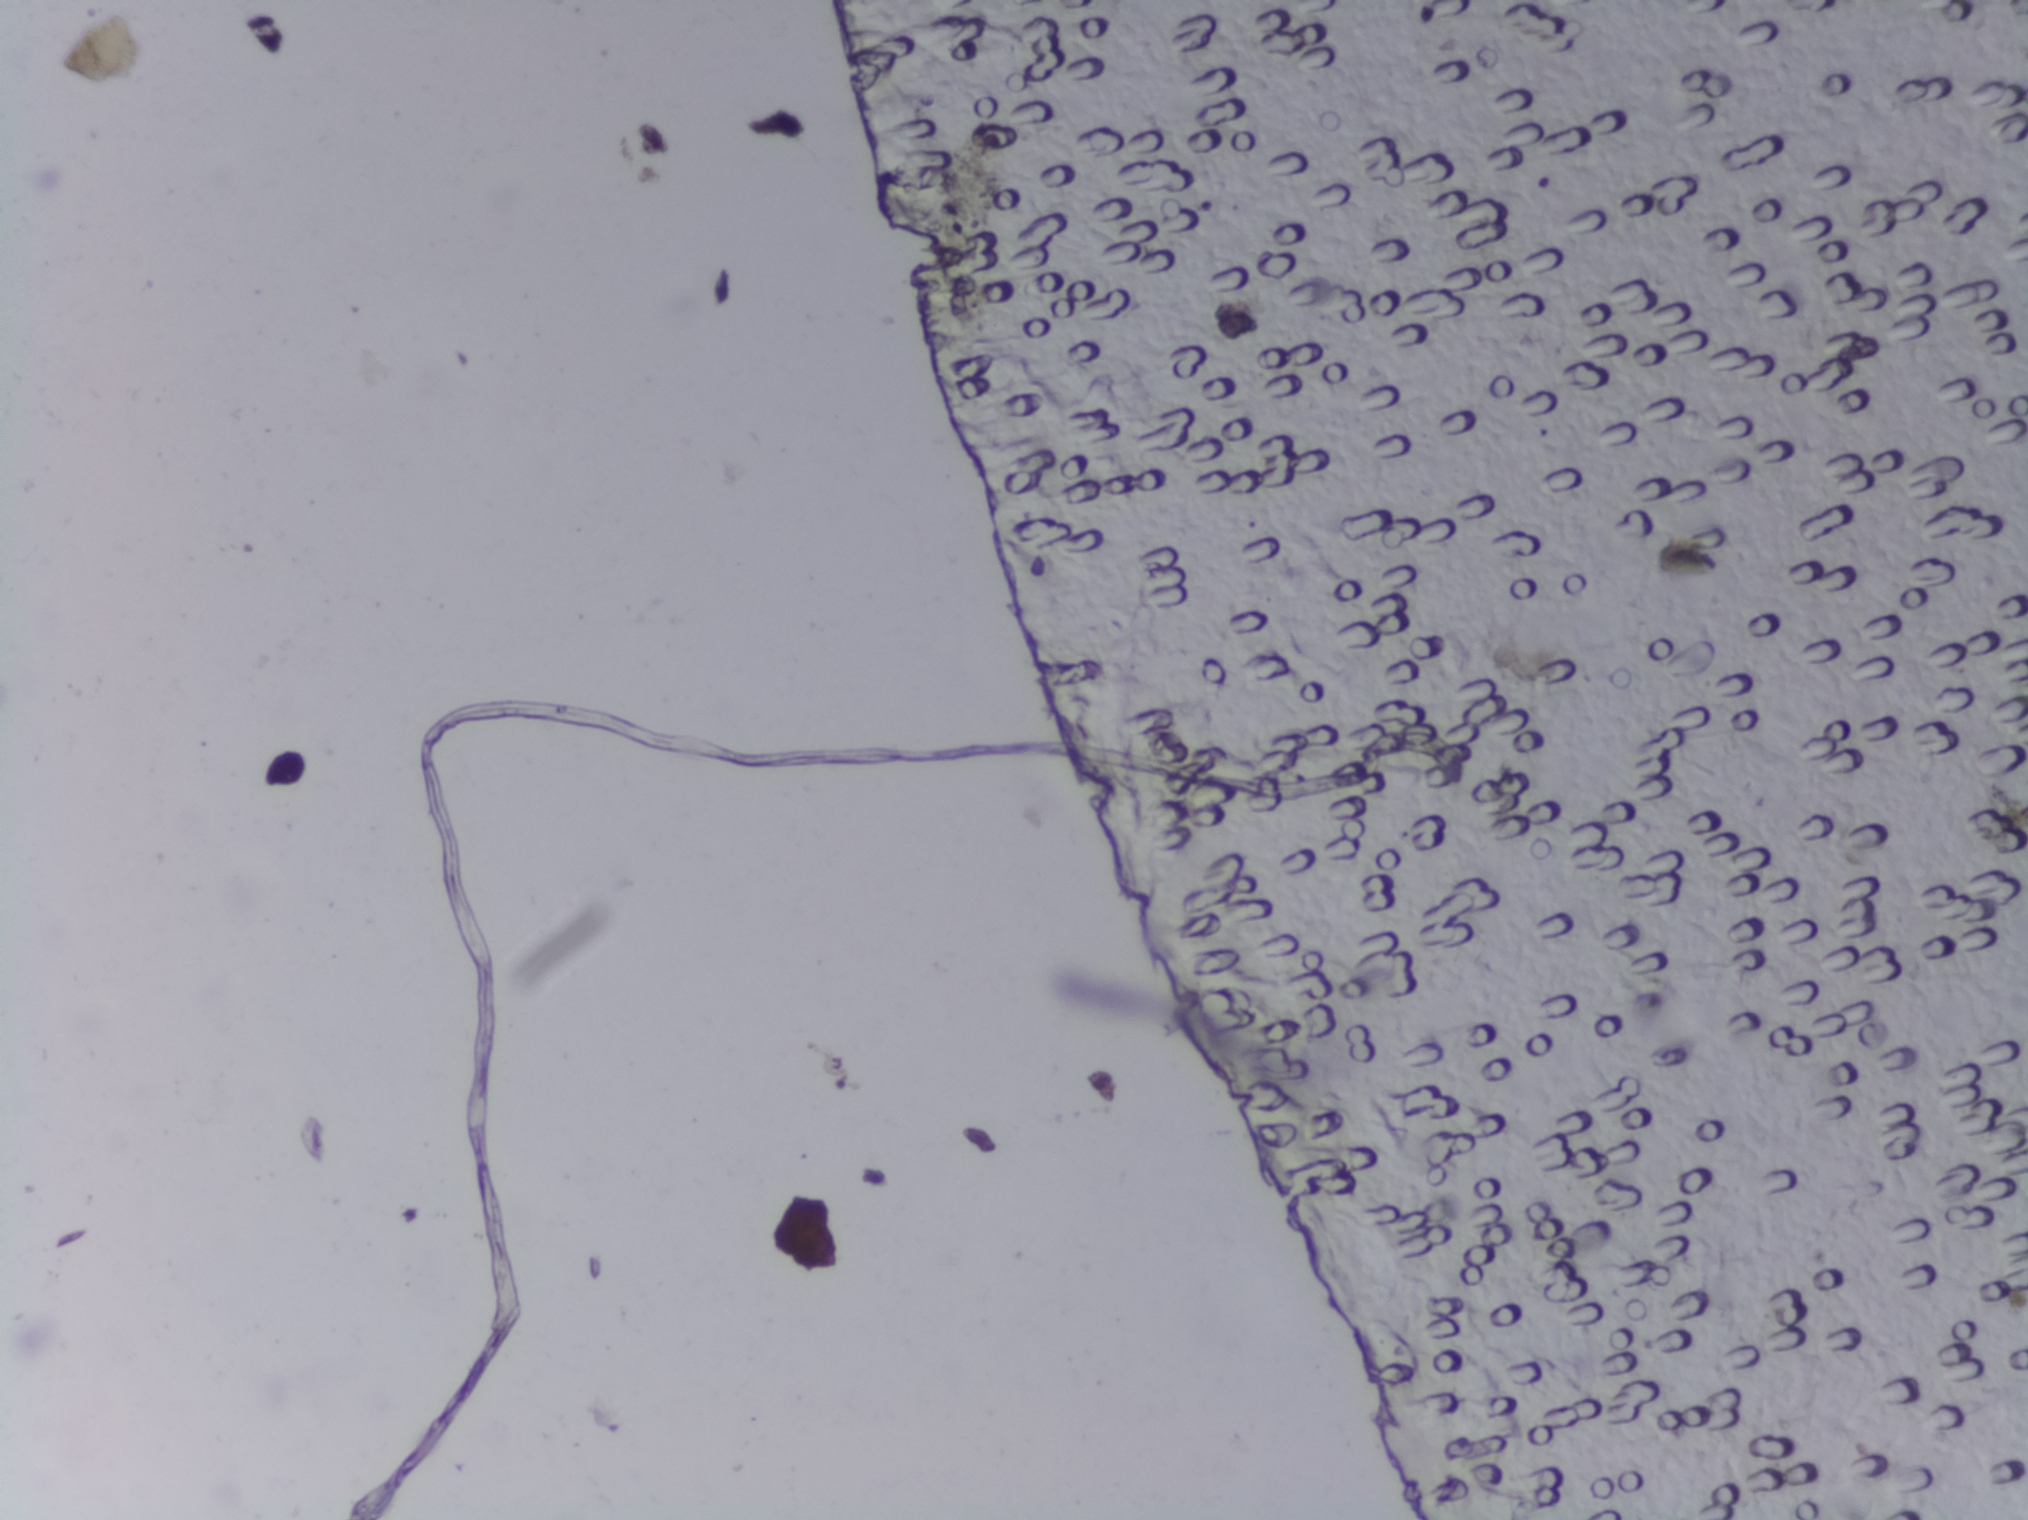
Microscope photograph (4× objective) of a membrane that a urine sample was filtered through.
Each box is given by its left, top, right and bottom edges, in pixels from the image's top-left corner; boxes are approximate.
No area of this image was outlined as a Schistosoma egg.